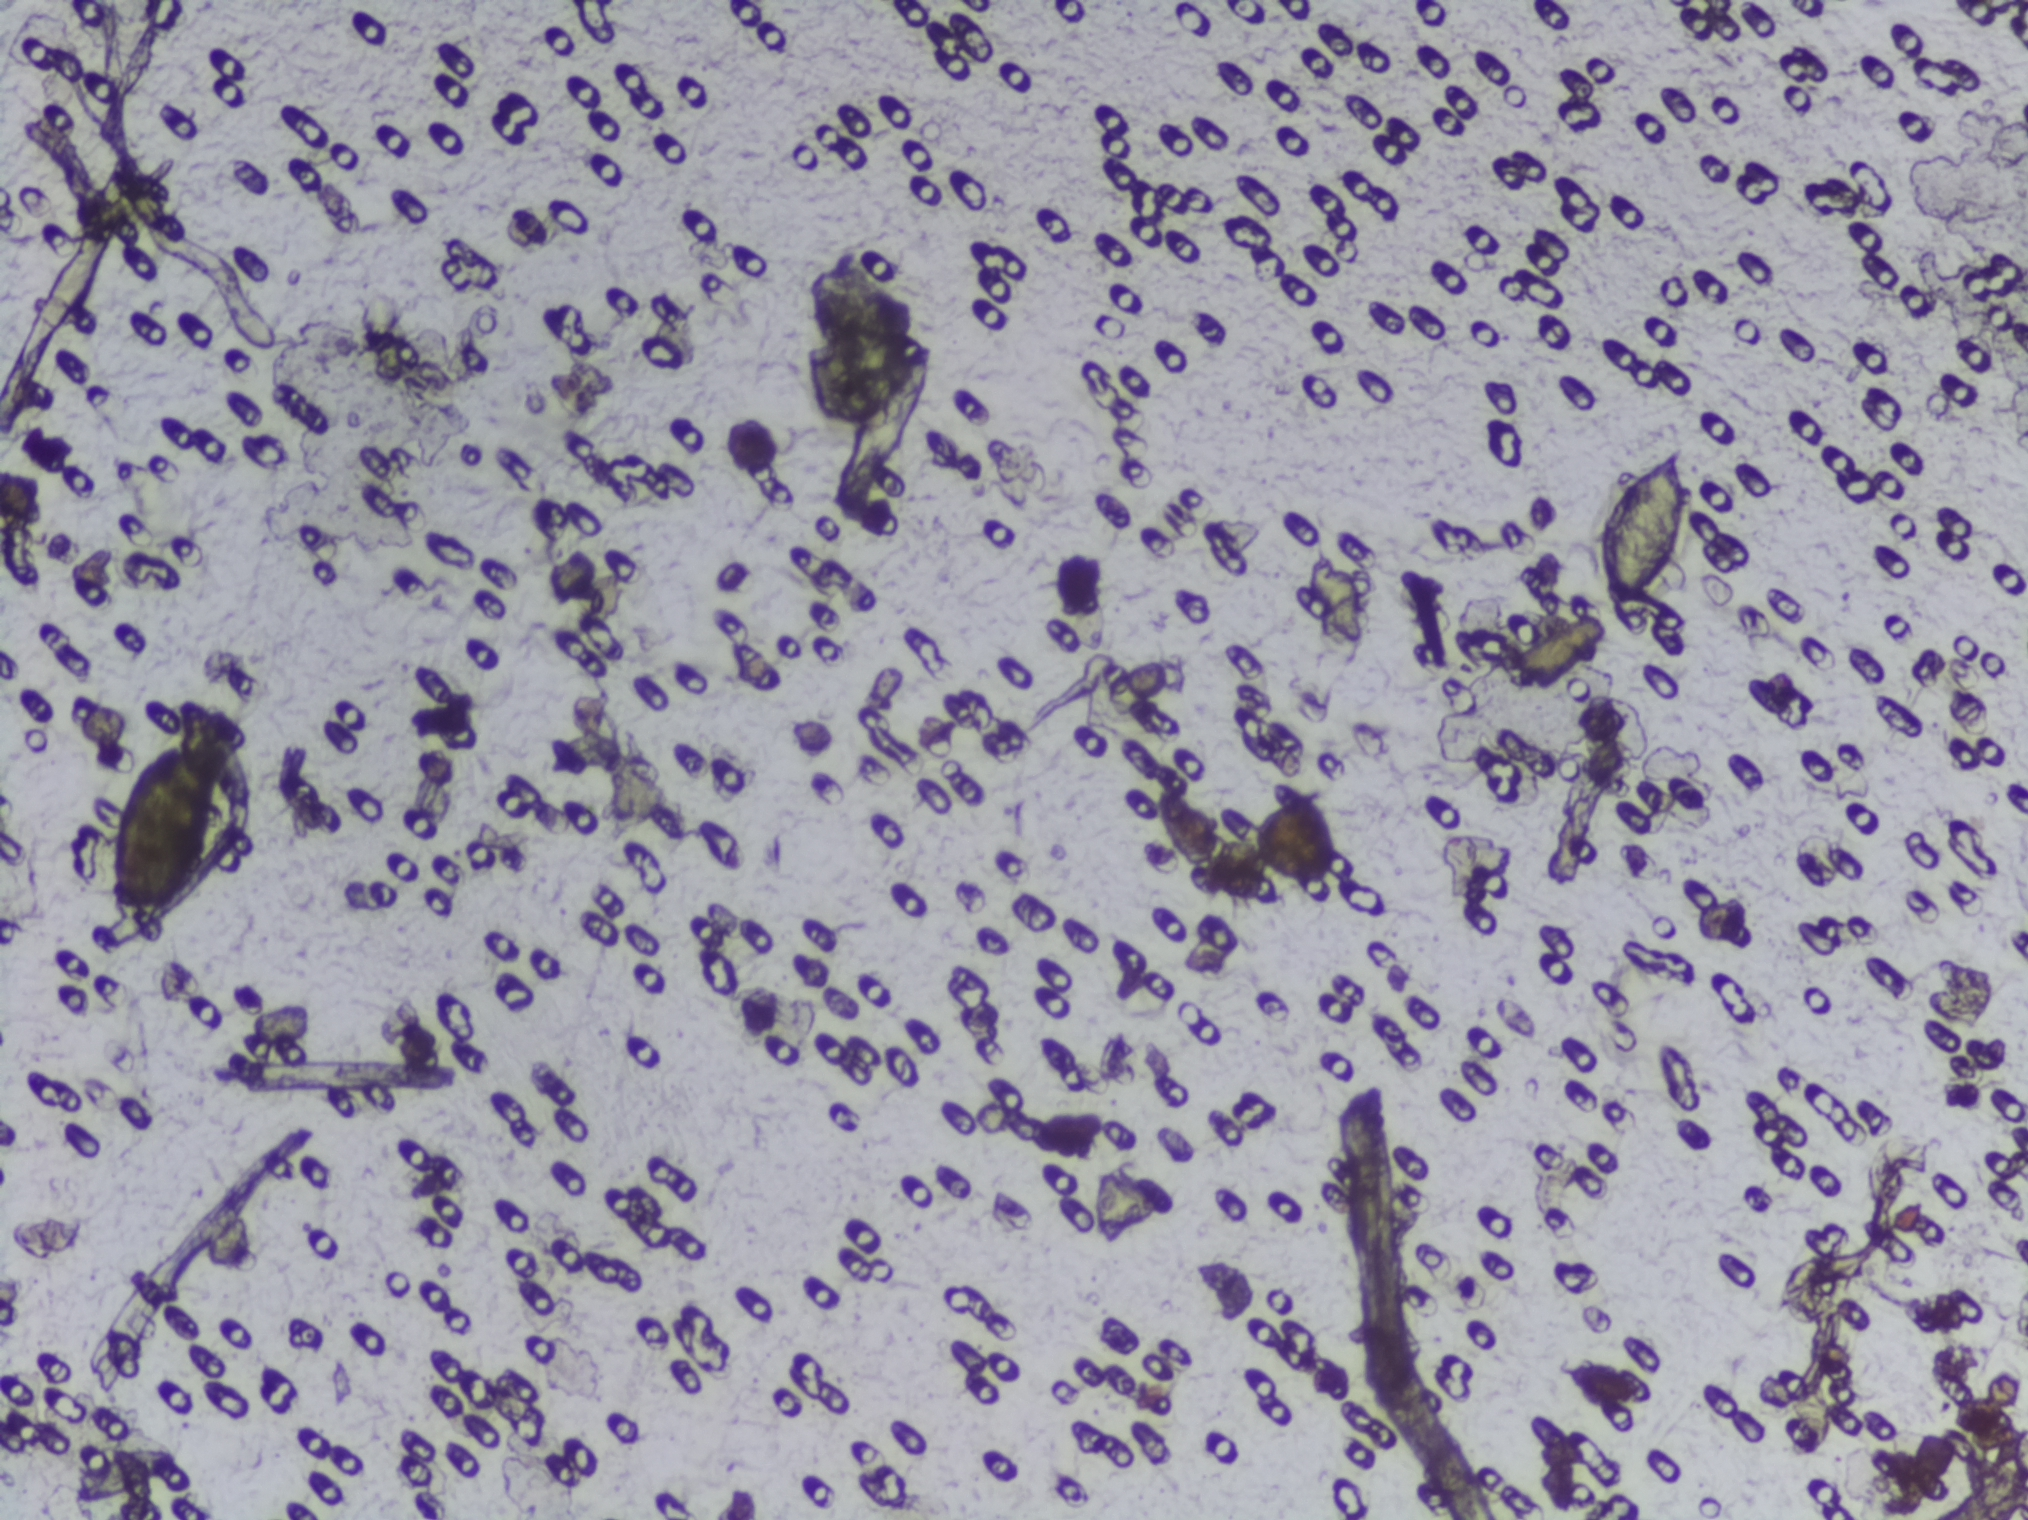
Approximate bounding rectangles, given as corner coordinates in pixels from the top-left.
Schistosoma eggs are outlined in the expert annotation at (x1=1595, y1=443, x2=1697, y2=614). The marked pixels themselves, not the box around them, cover about 0.4% of the image. Eggs that touch can end up inside the same outlined area.
Urine filter membrane photographed through a 4× microscope objective. The image covers about 1.5 × 1.1 mm of the membrane.